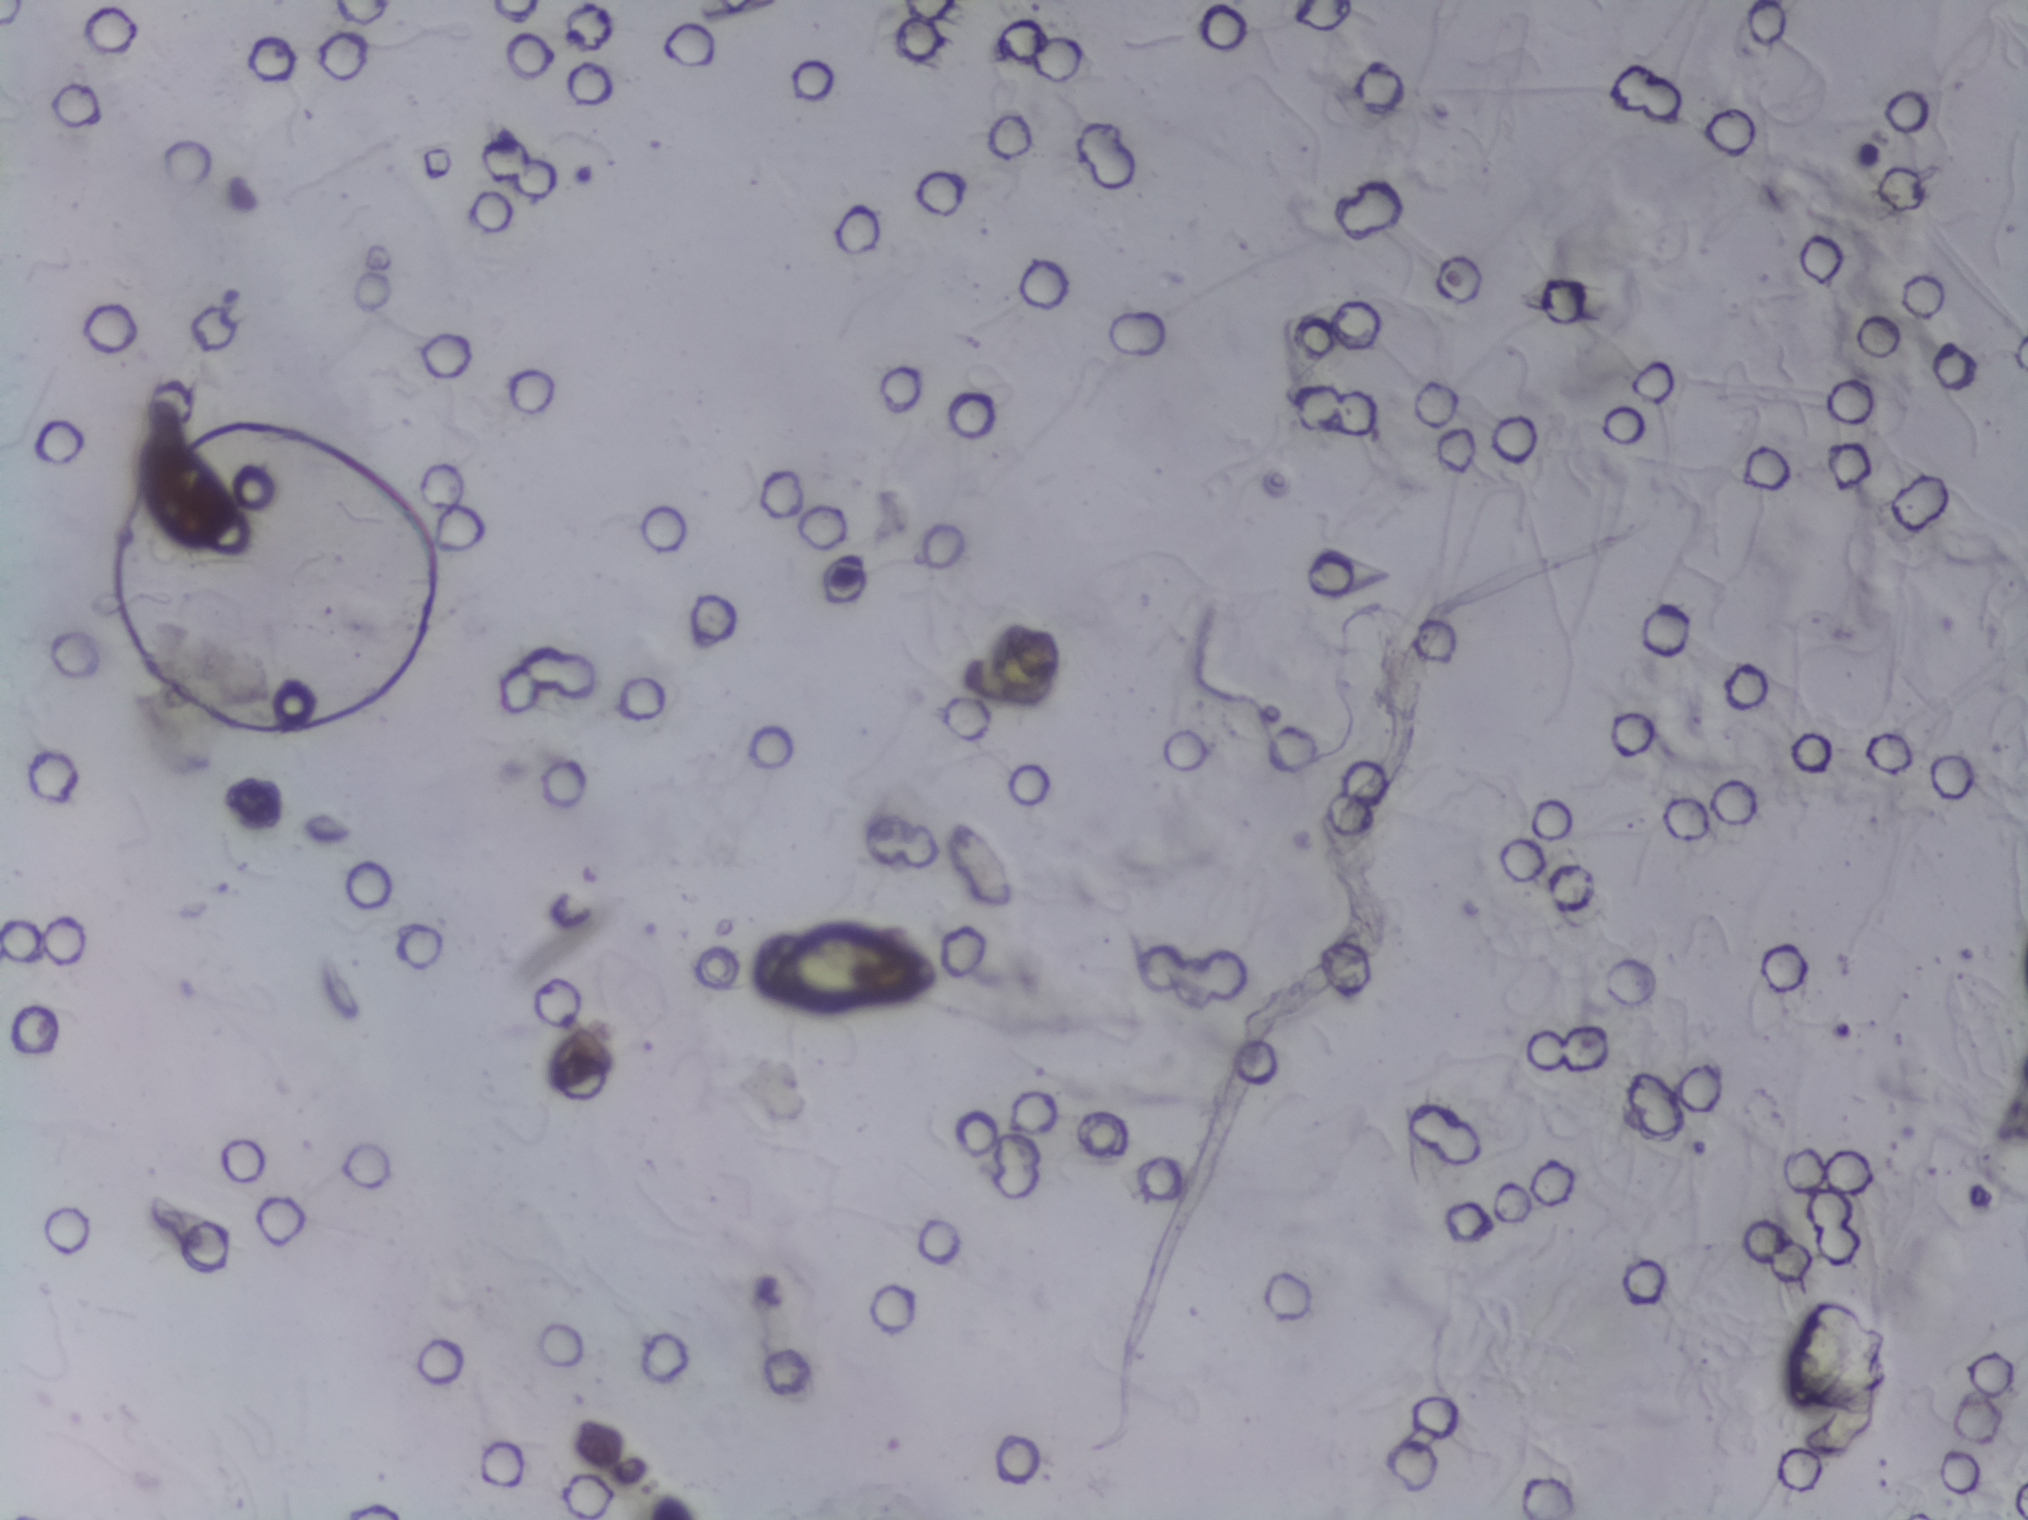
One field of view of a urine filter membrane, 4× objective, 2028 × 1520 pixels.
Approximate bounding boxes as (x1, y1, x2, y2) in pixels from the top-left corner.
The expert annotation outlines Schistosoma eggs at (760, 920, 941, 1021). Eggs that touch can end up inside the same outlined area. A marked egg may occasionally be S. mansoni rather than S. haematobium.